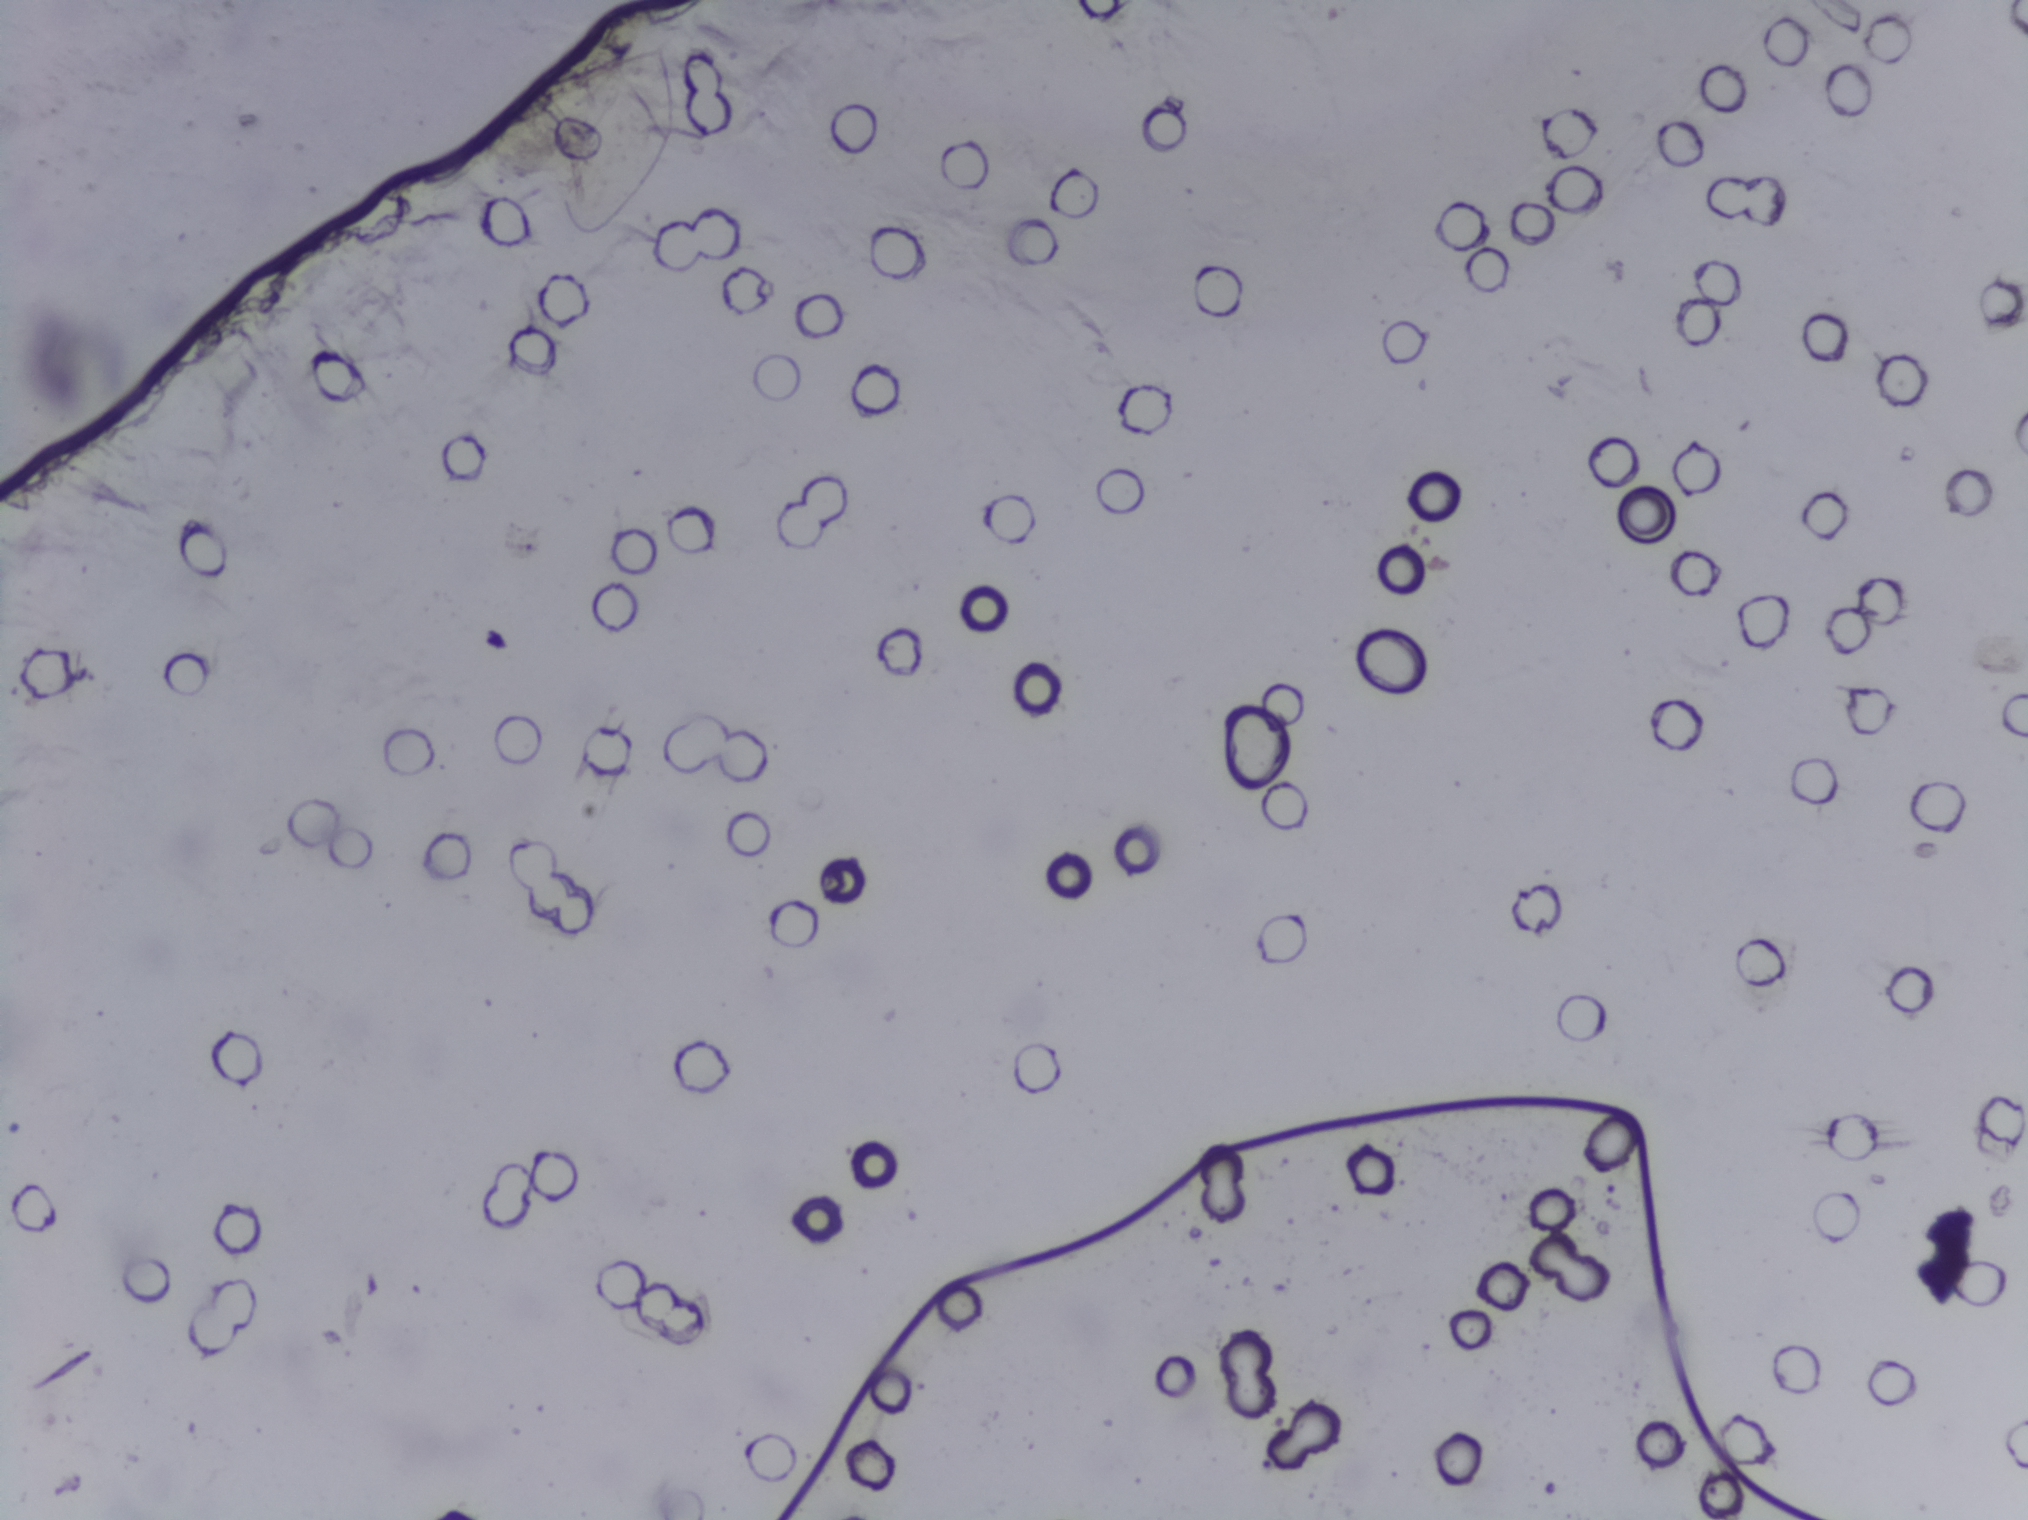
Urine filter membrane photographed through a 4× microscope objective. Field of view: about 1.5 mm wide and 1.1 mm high.
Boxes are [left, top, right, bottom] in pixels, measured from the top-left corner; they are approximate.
Findings: one area outlined as Schistosoma eggs. Location: [547, 40, 676, 237]. An outlined area can hold more than one egg.